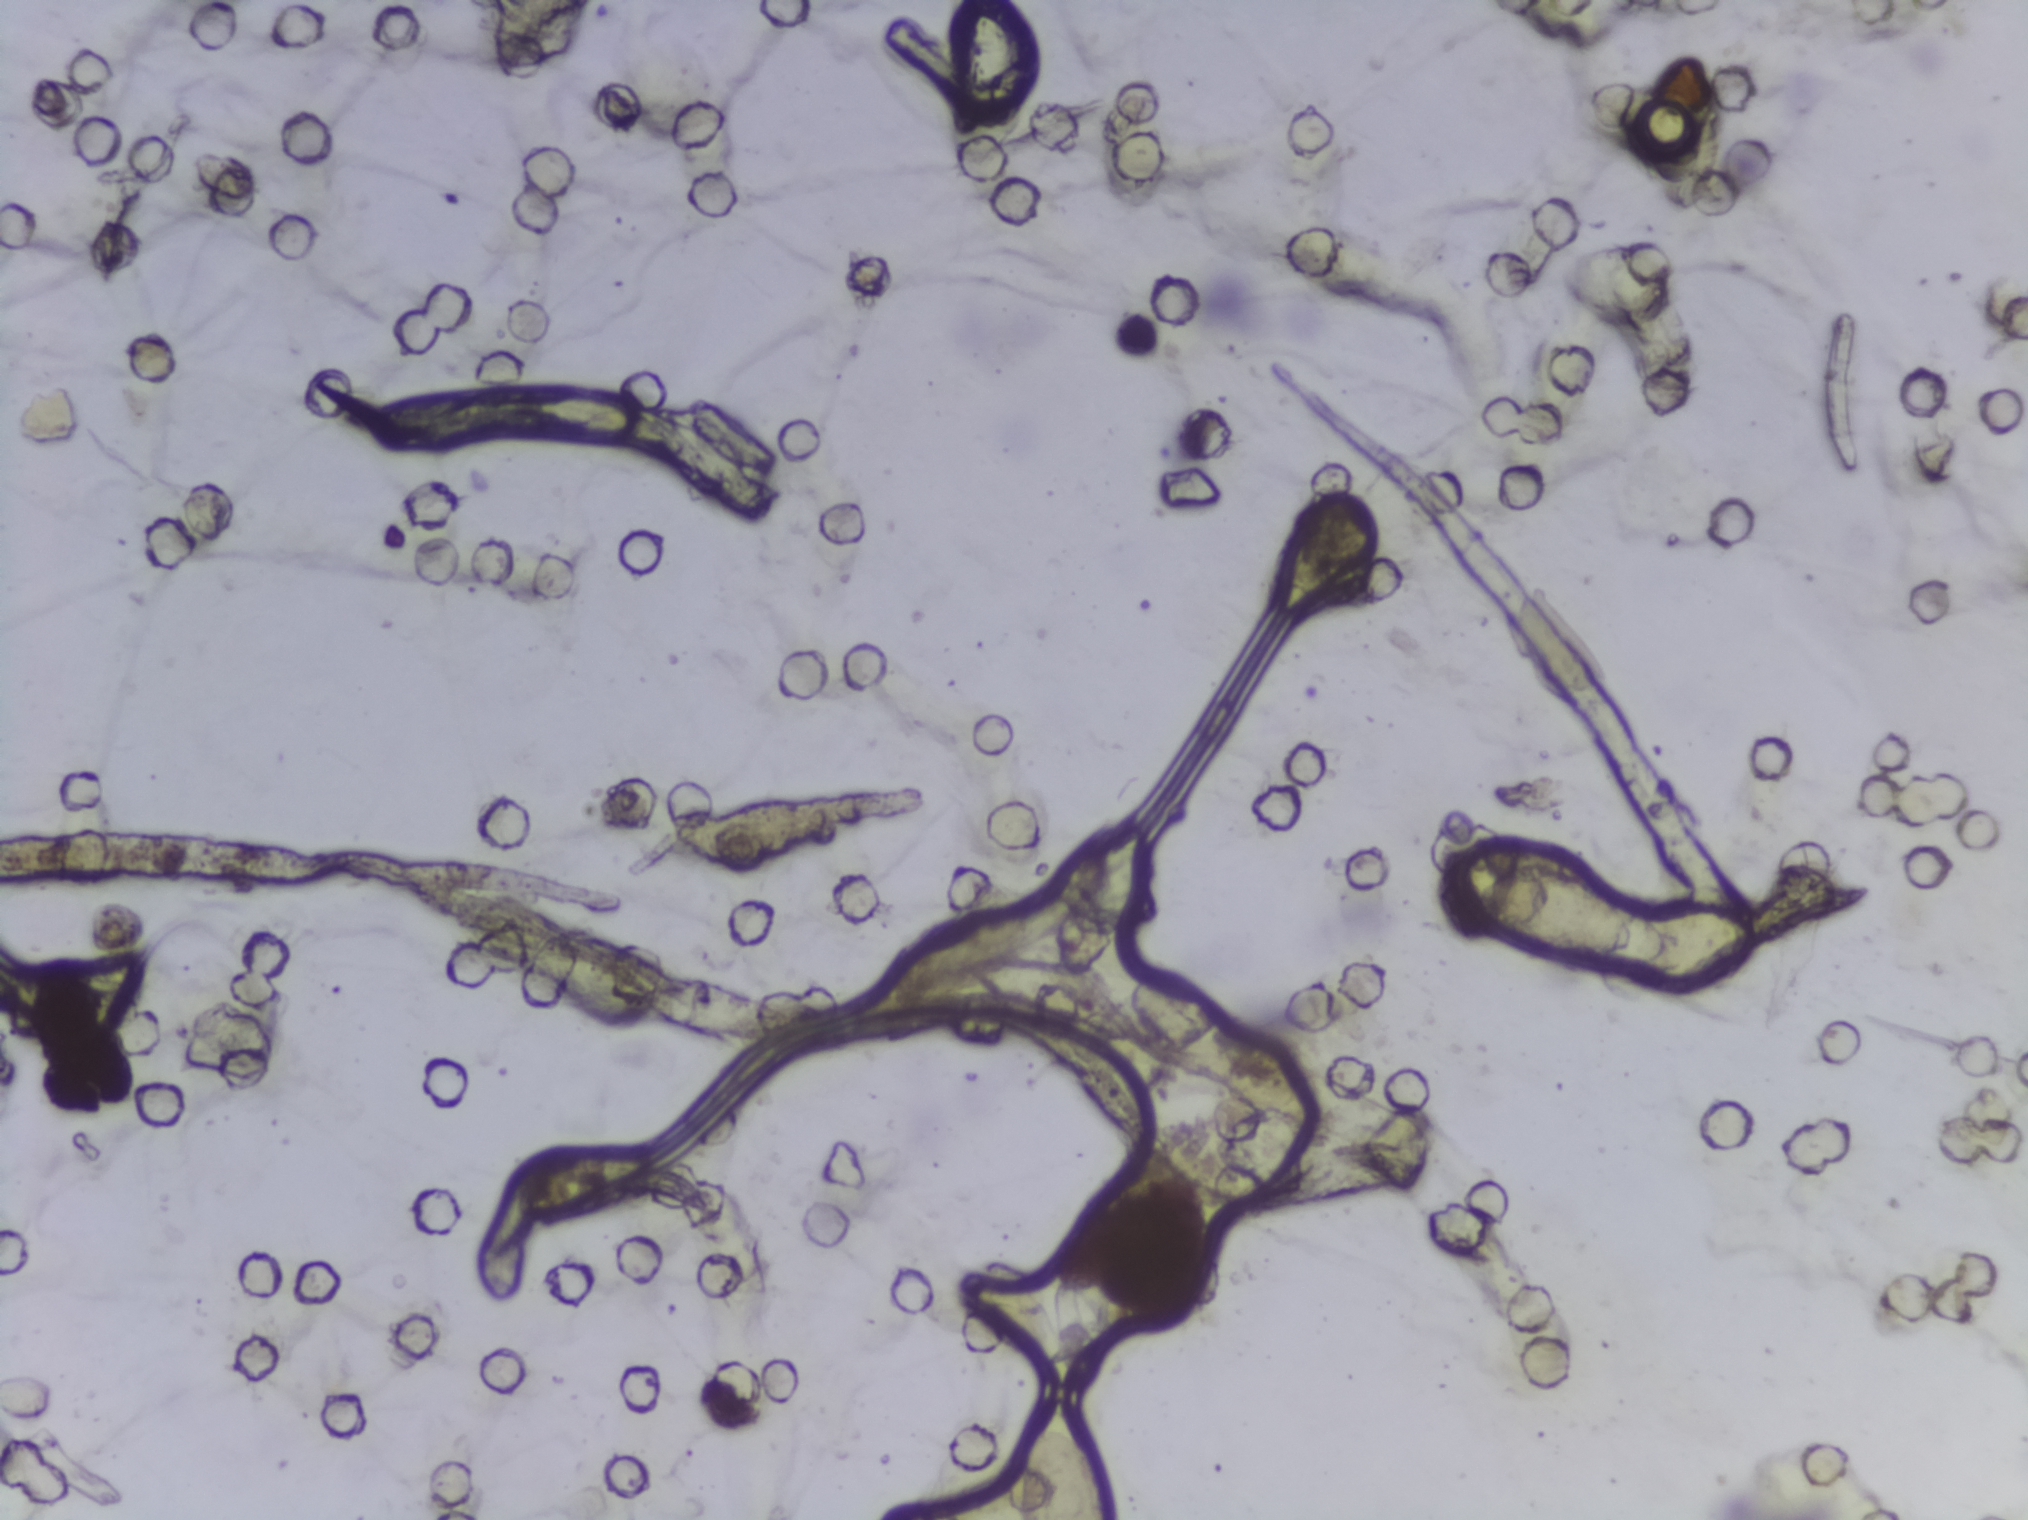
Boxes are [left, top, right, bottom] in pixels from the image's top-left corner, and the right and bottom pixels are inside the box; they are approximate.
{"schistosoma_egg_areas_xyxy_px": [[1014, 1413, 1111, 1519], [1439, 837, 1752, 989]]} Area 1 reaches the bottom edge of the frame.
A single outlined area may contain several eggs.
Microscope photograph (4× objective) of a membrane that a urine sample was filtered through.